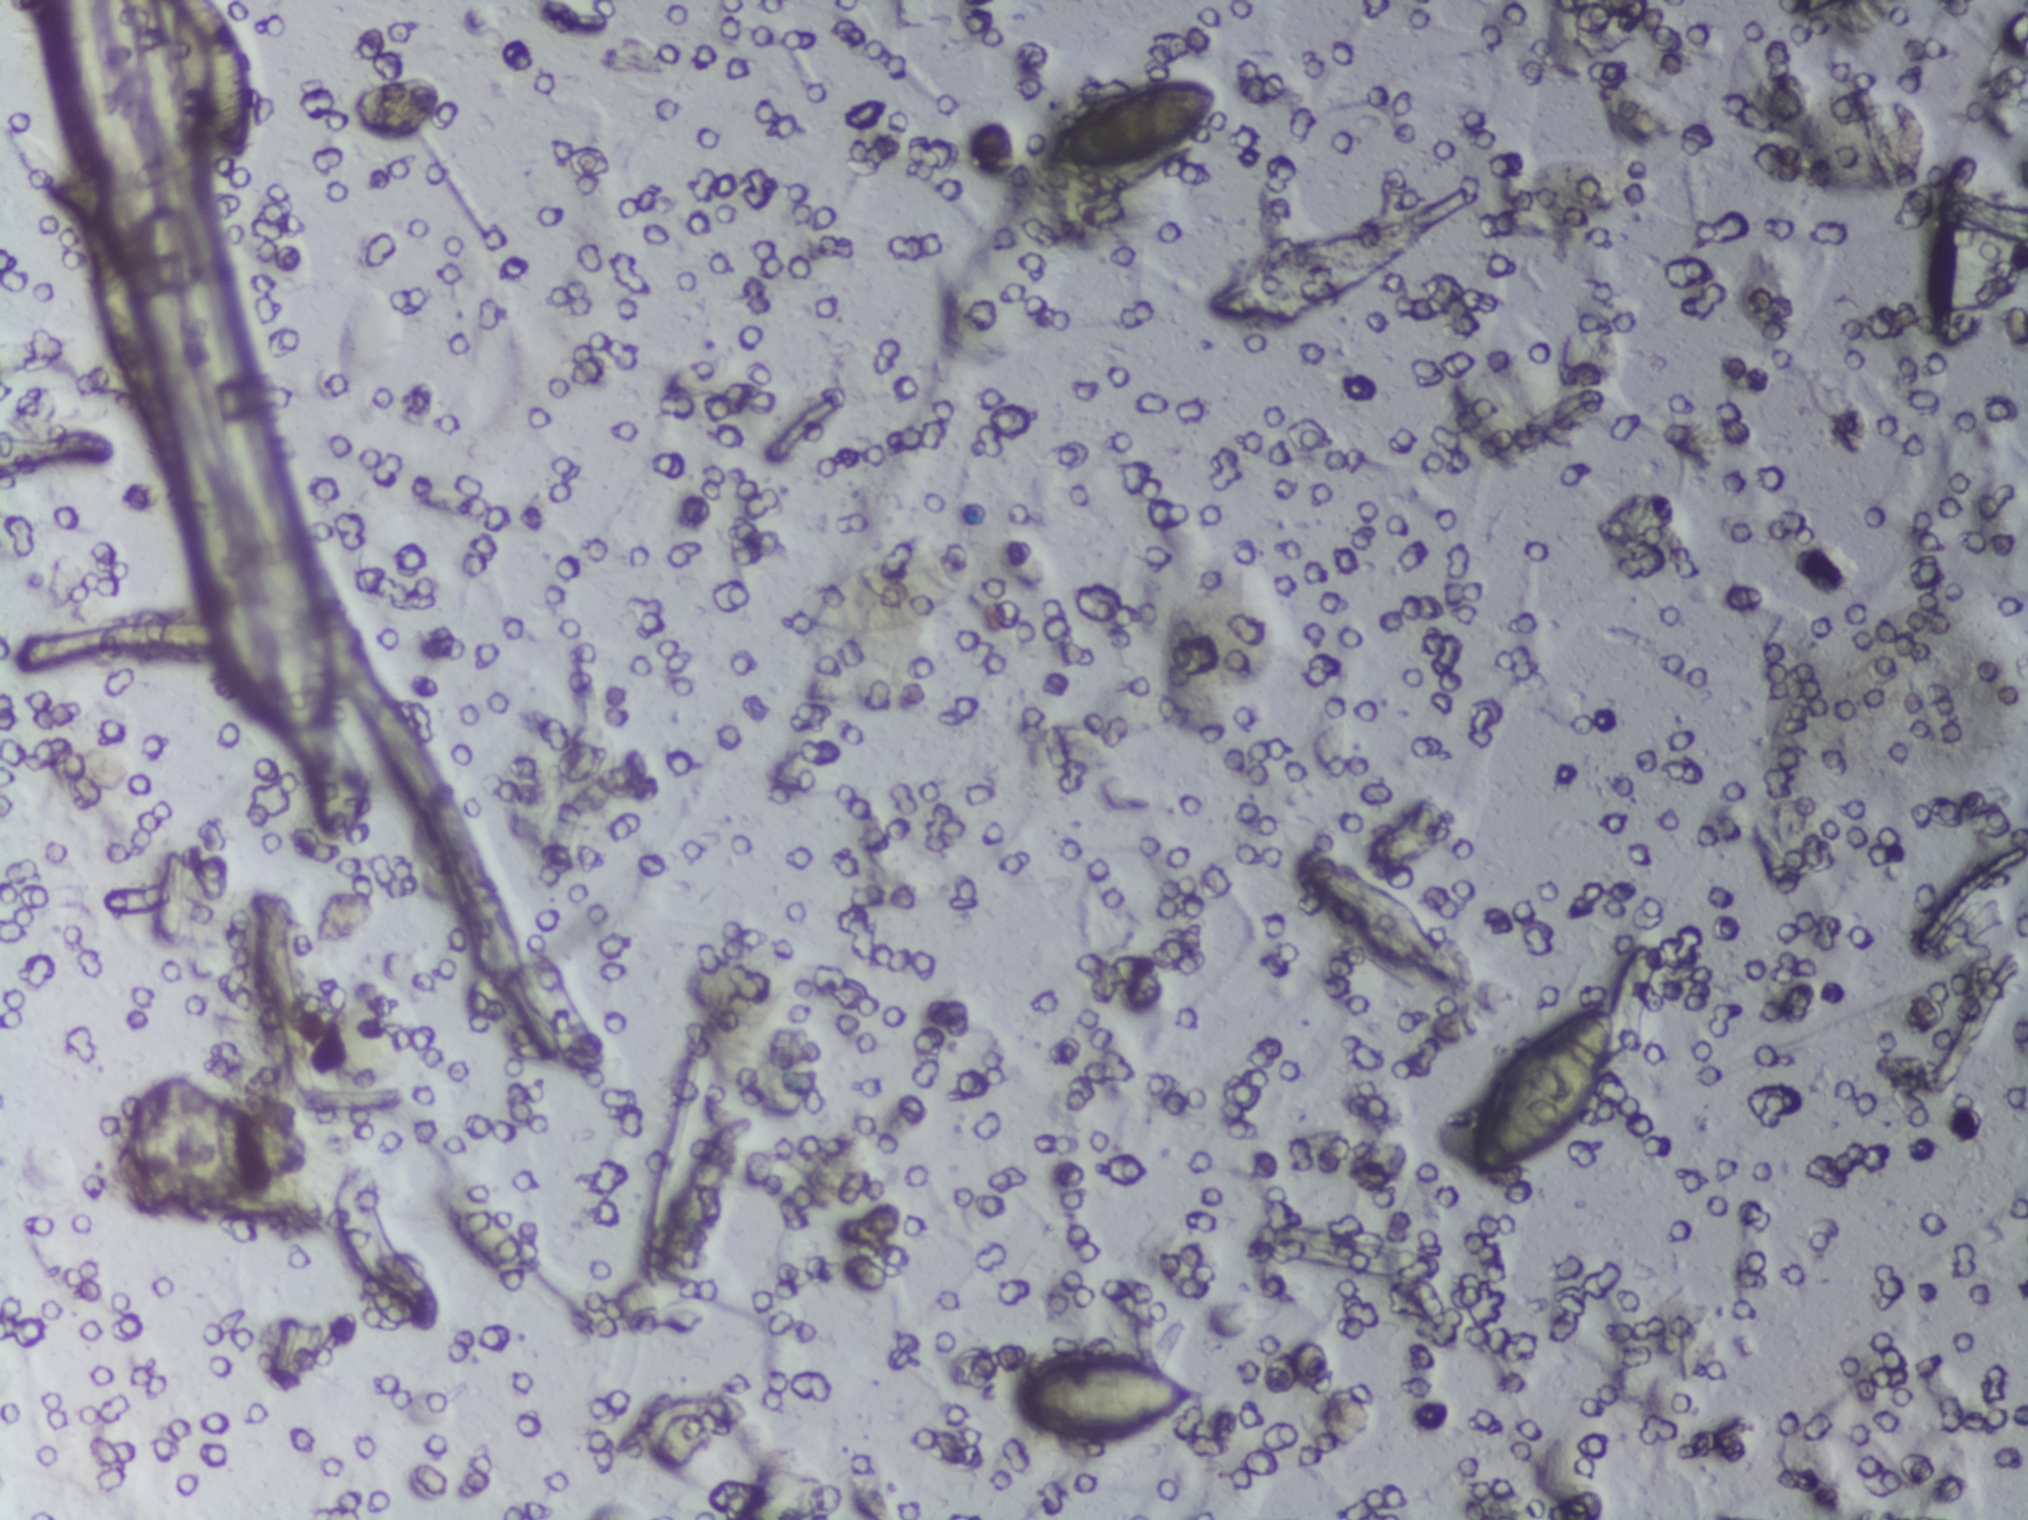
Photograph from an automated digital microscope: urine filter membrane, 4× objective.
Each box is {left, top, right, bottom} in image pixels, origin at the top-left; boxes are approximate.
Schistosoma egg areas, outlined: {168, 0, 254, 166} (reaching the top edge of the frame); {803, 548, 967, 636}; {1011, 1354, 1196, 1445}; {1043, 77, 1222, 173}; {1470, 1004, 1616, 1178}. Eggs that touch can end up inside the same outlined area.